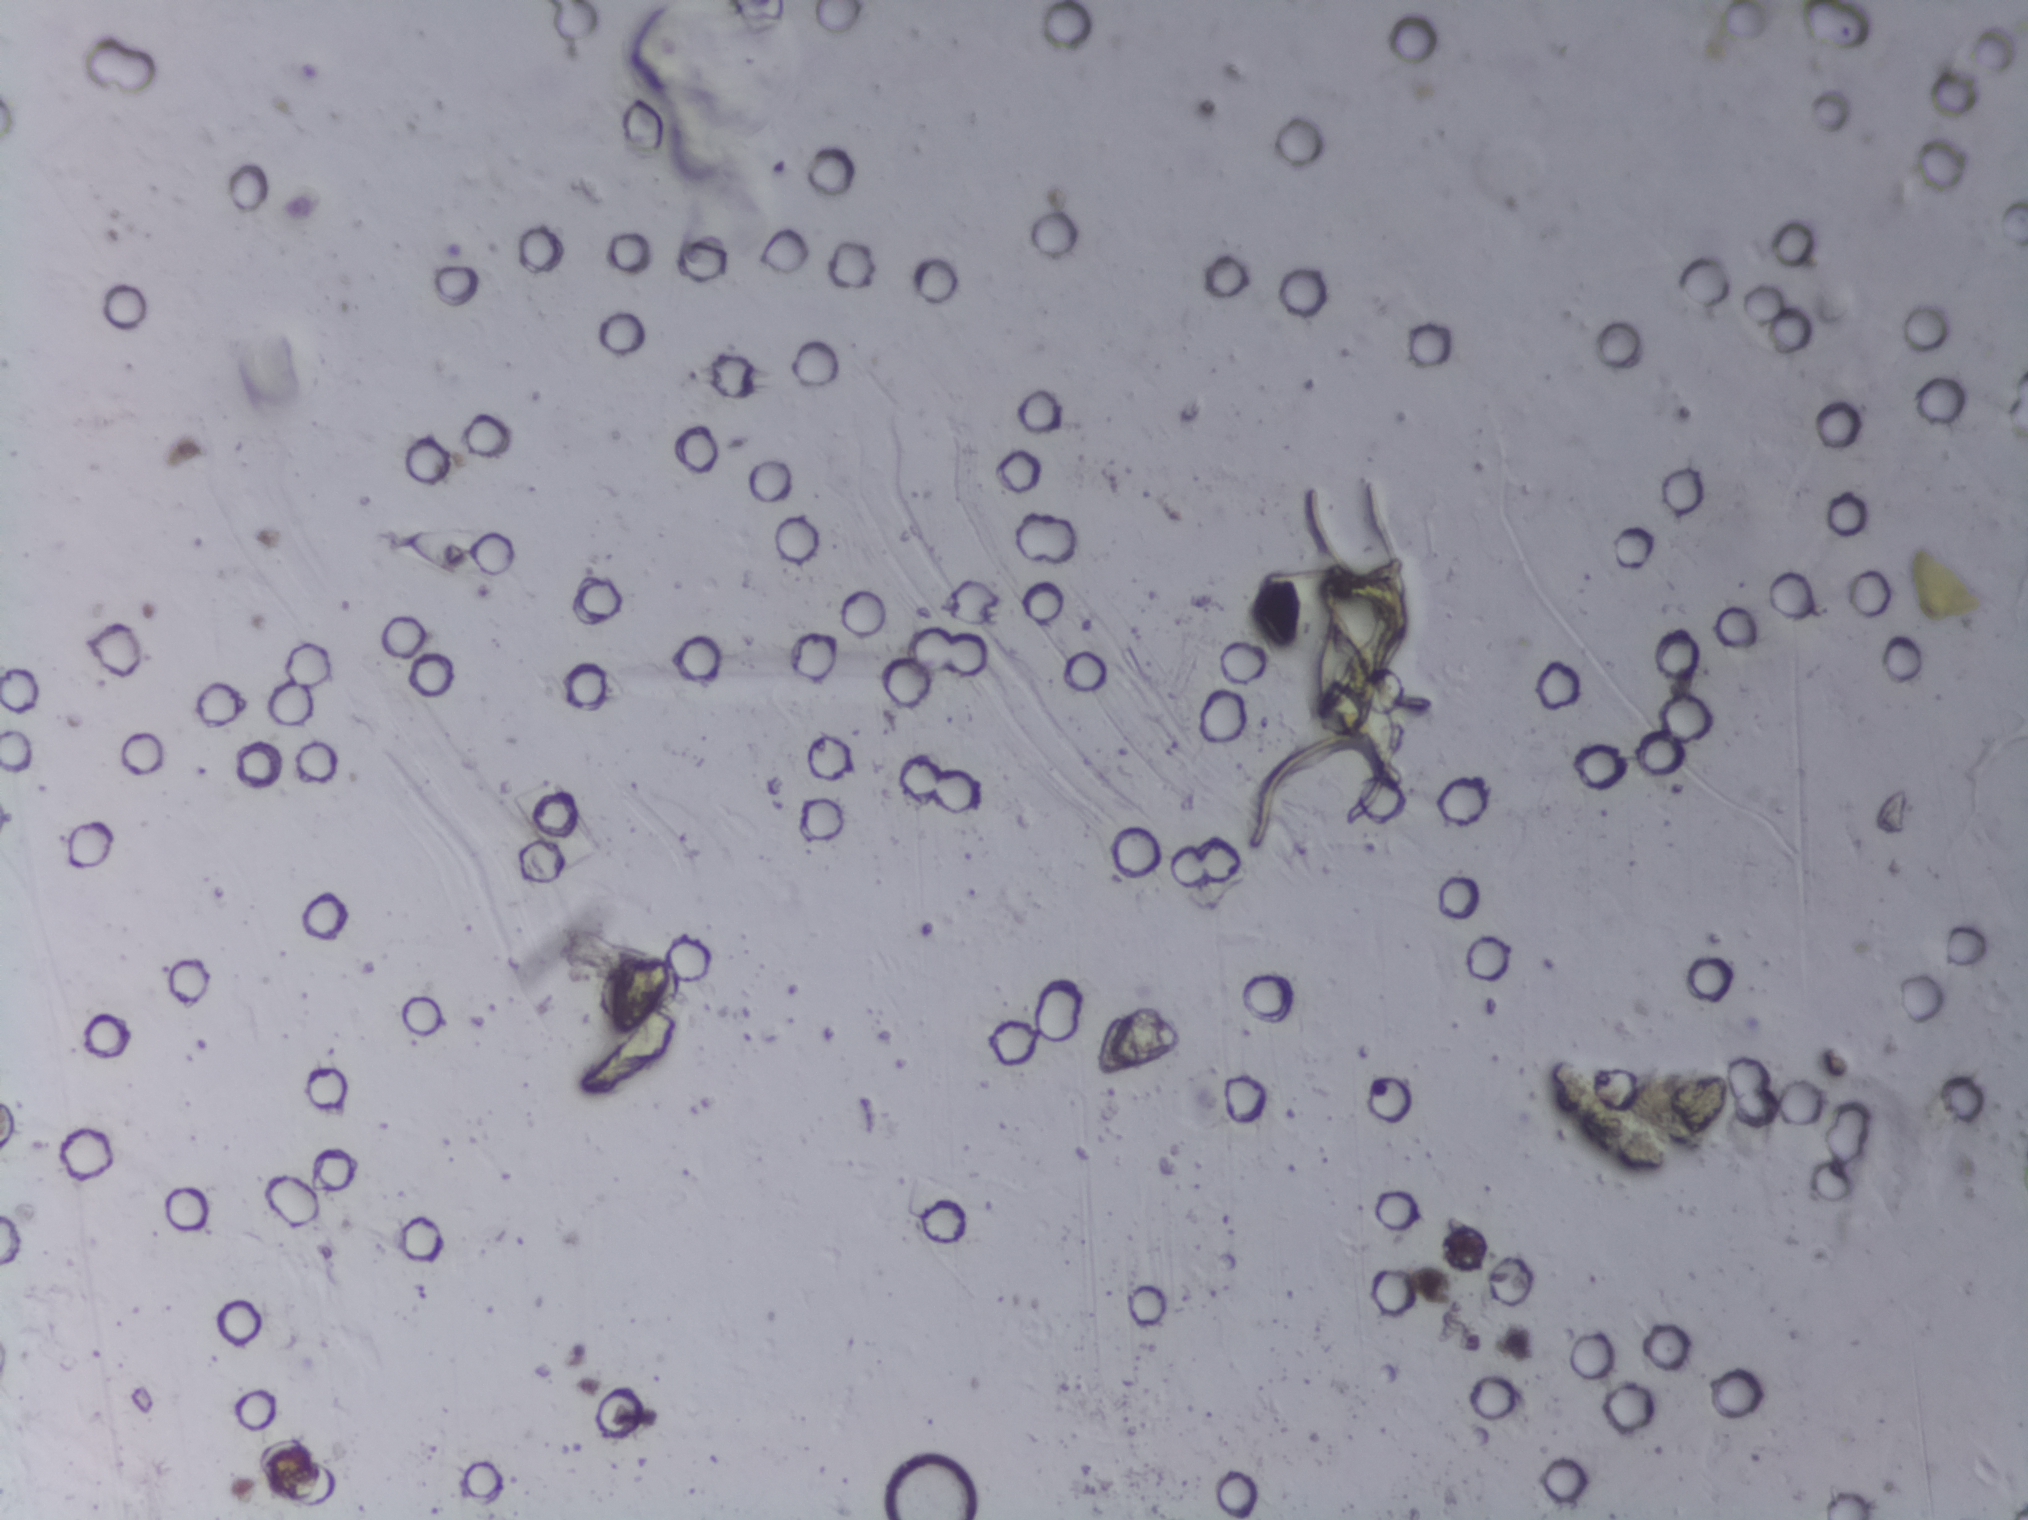
Urine filtration membrane under a 4× objective, photographed by an automated digital microscope.
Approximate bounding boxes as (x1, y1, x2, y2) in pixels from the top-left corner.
Areas outlined as Schistosoma eggs: (1325, 557, 1405, 721). The marked pixels themselves, not the box around them, cover about 0.3% of the image. An outlined area can hold more than one egg.